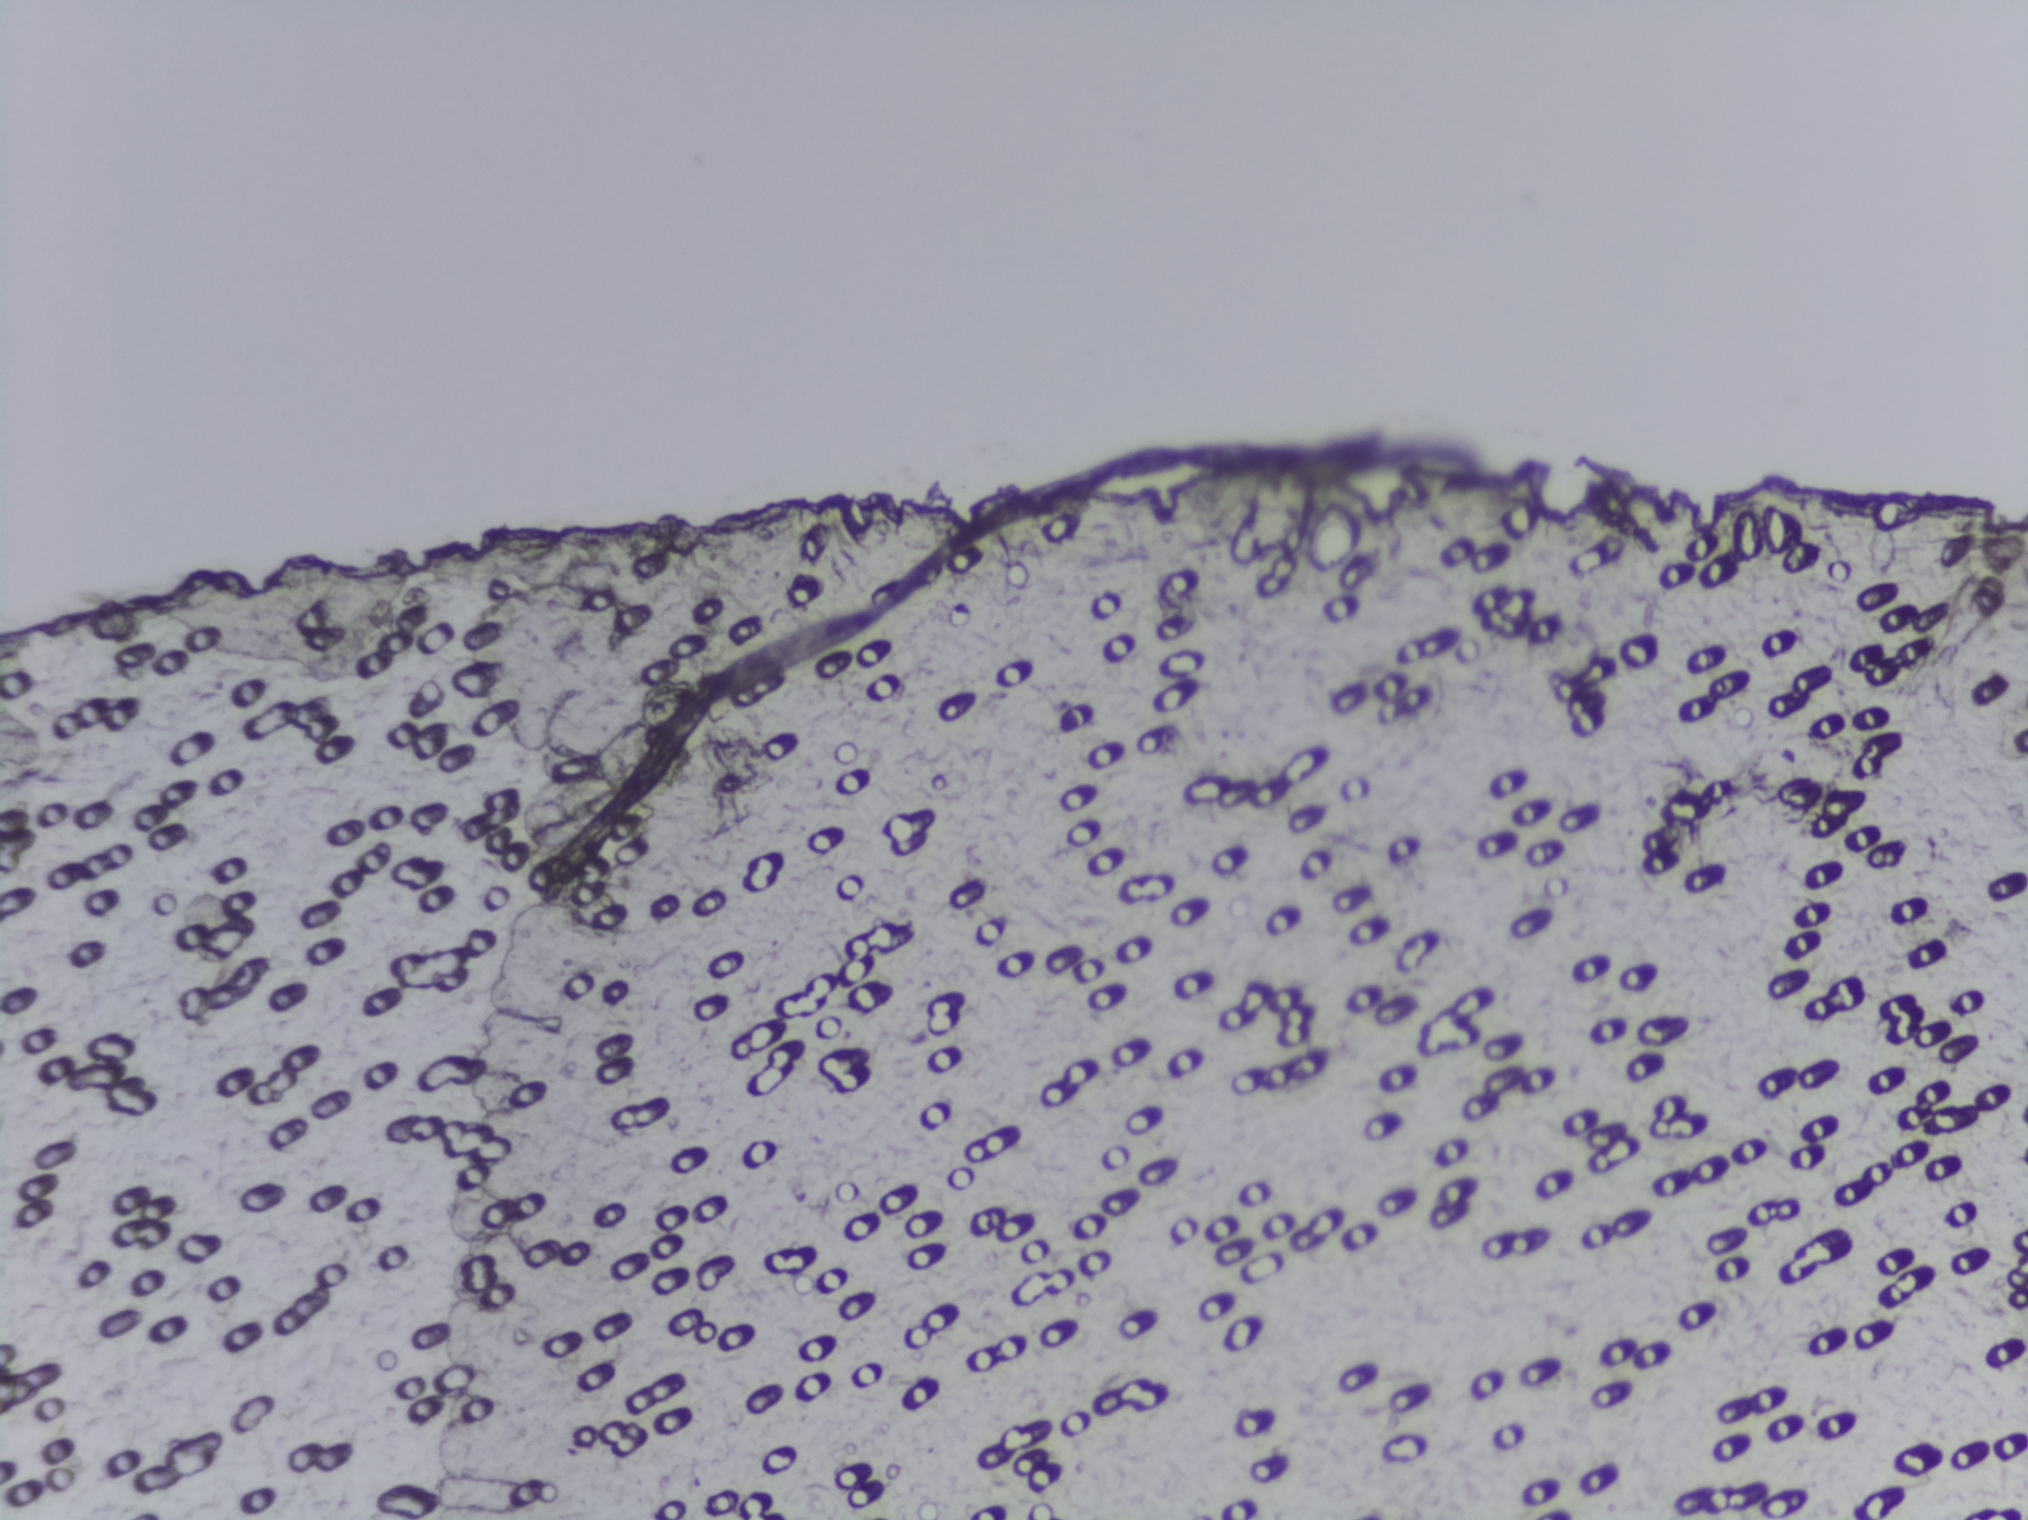
Urine filter membrane photographed through a 4× microscope objective.
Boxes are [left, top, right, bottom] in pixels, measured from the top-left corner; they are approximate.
No area of this image was outlined as a Schistosoma egg.